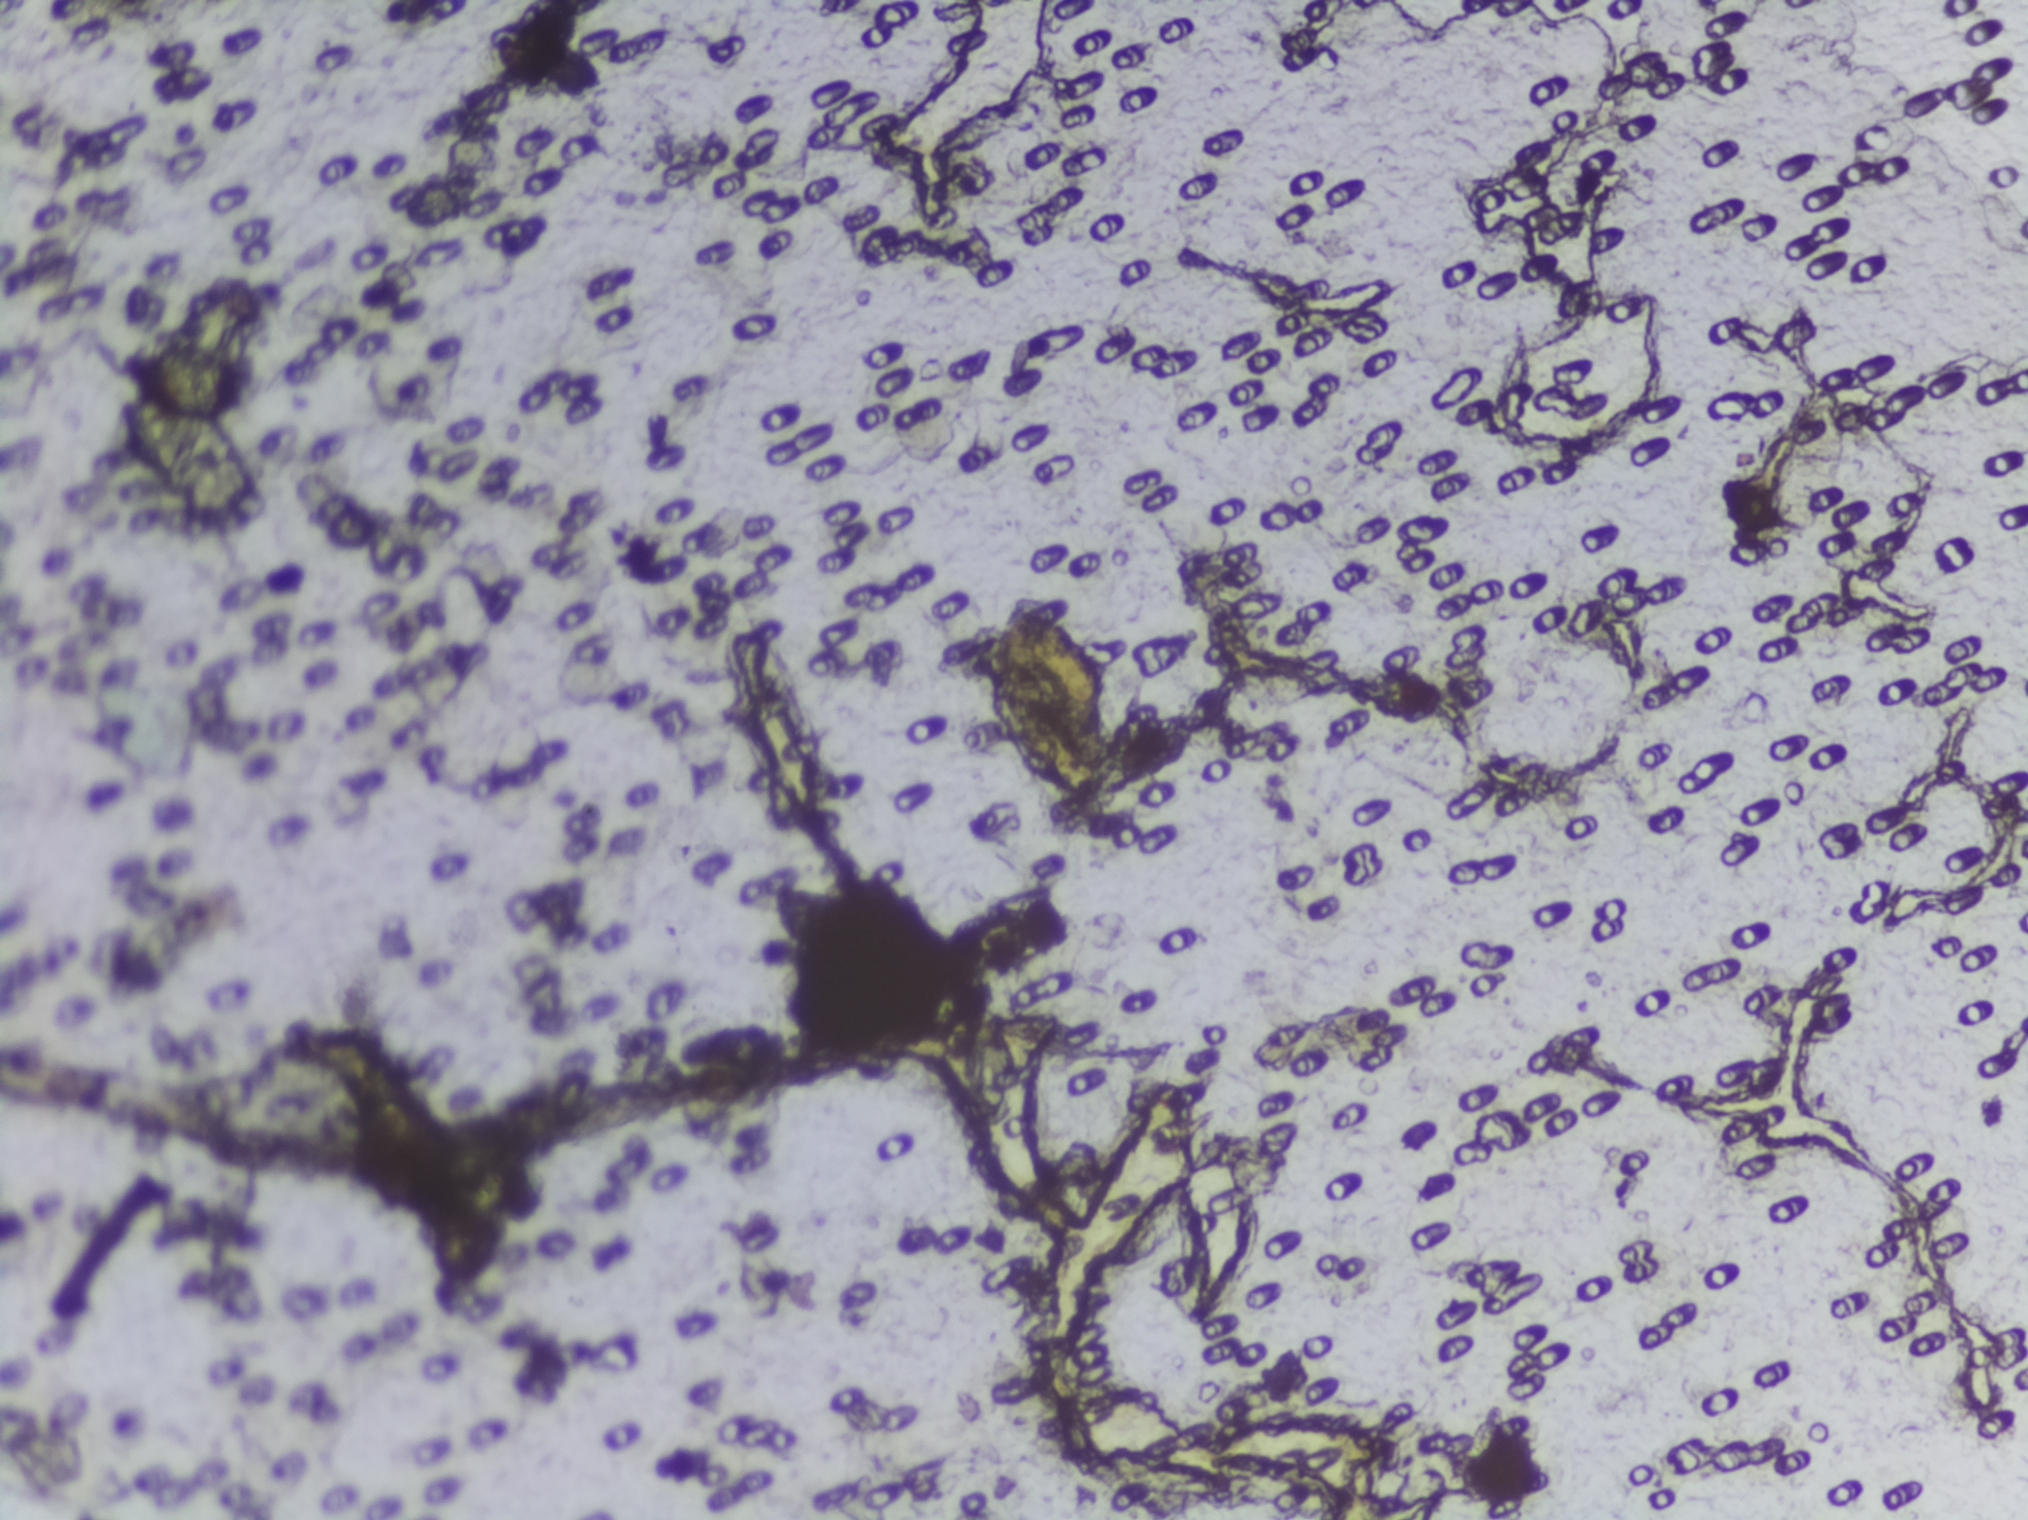
Photomicrograph of a urine filtration membrane, 4× objective. Field of view: about 1.5 mm wide and 1.1 mm high.
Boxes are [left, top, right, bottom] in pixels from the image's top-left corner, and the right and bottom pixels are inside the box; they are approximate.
{"schistosoma_egg_areas_xyxy_px": [[972, 578, 1123, 811]]}
About 0.9% of the image's pixels are marked (the marked pixels themselves, not the box around them). A single outlined area may contain several eggs. A marked egg may occasionally be S. mansoni rather than S. haematobium.